Urine filter membrane photographed through a 4× microscope objective. Field of view: about 1.5 mm wide and 1.1 mm high.
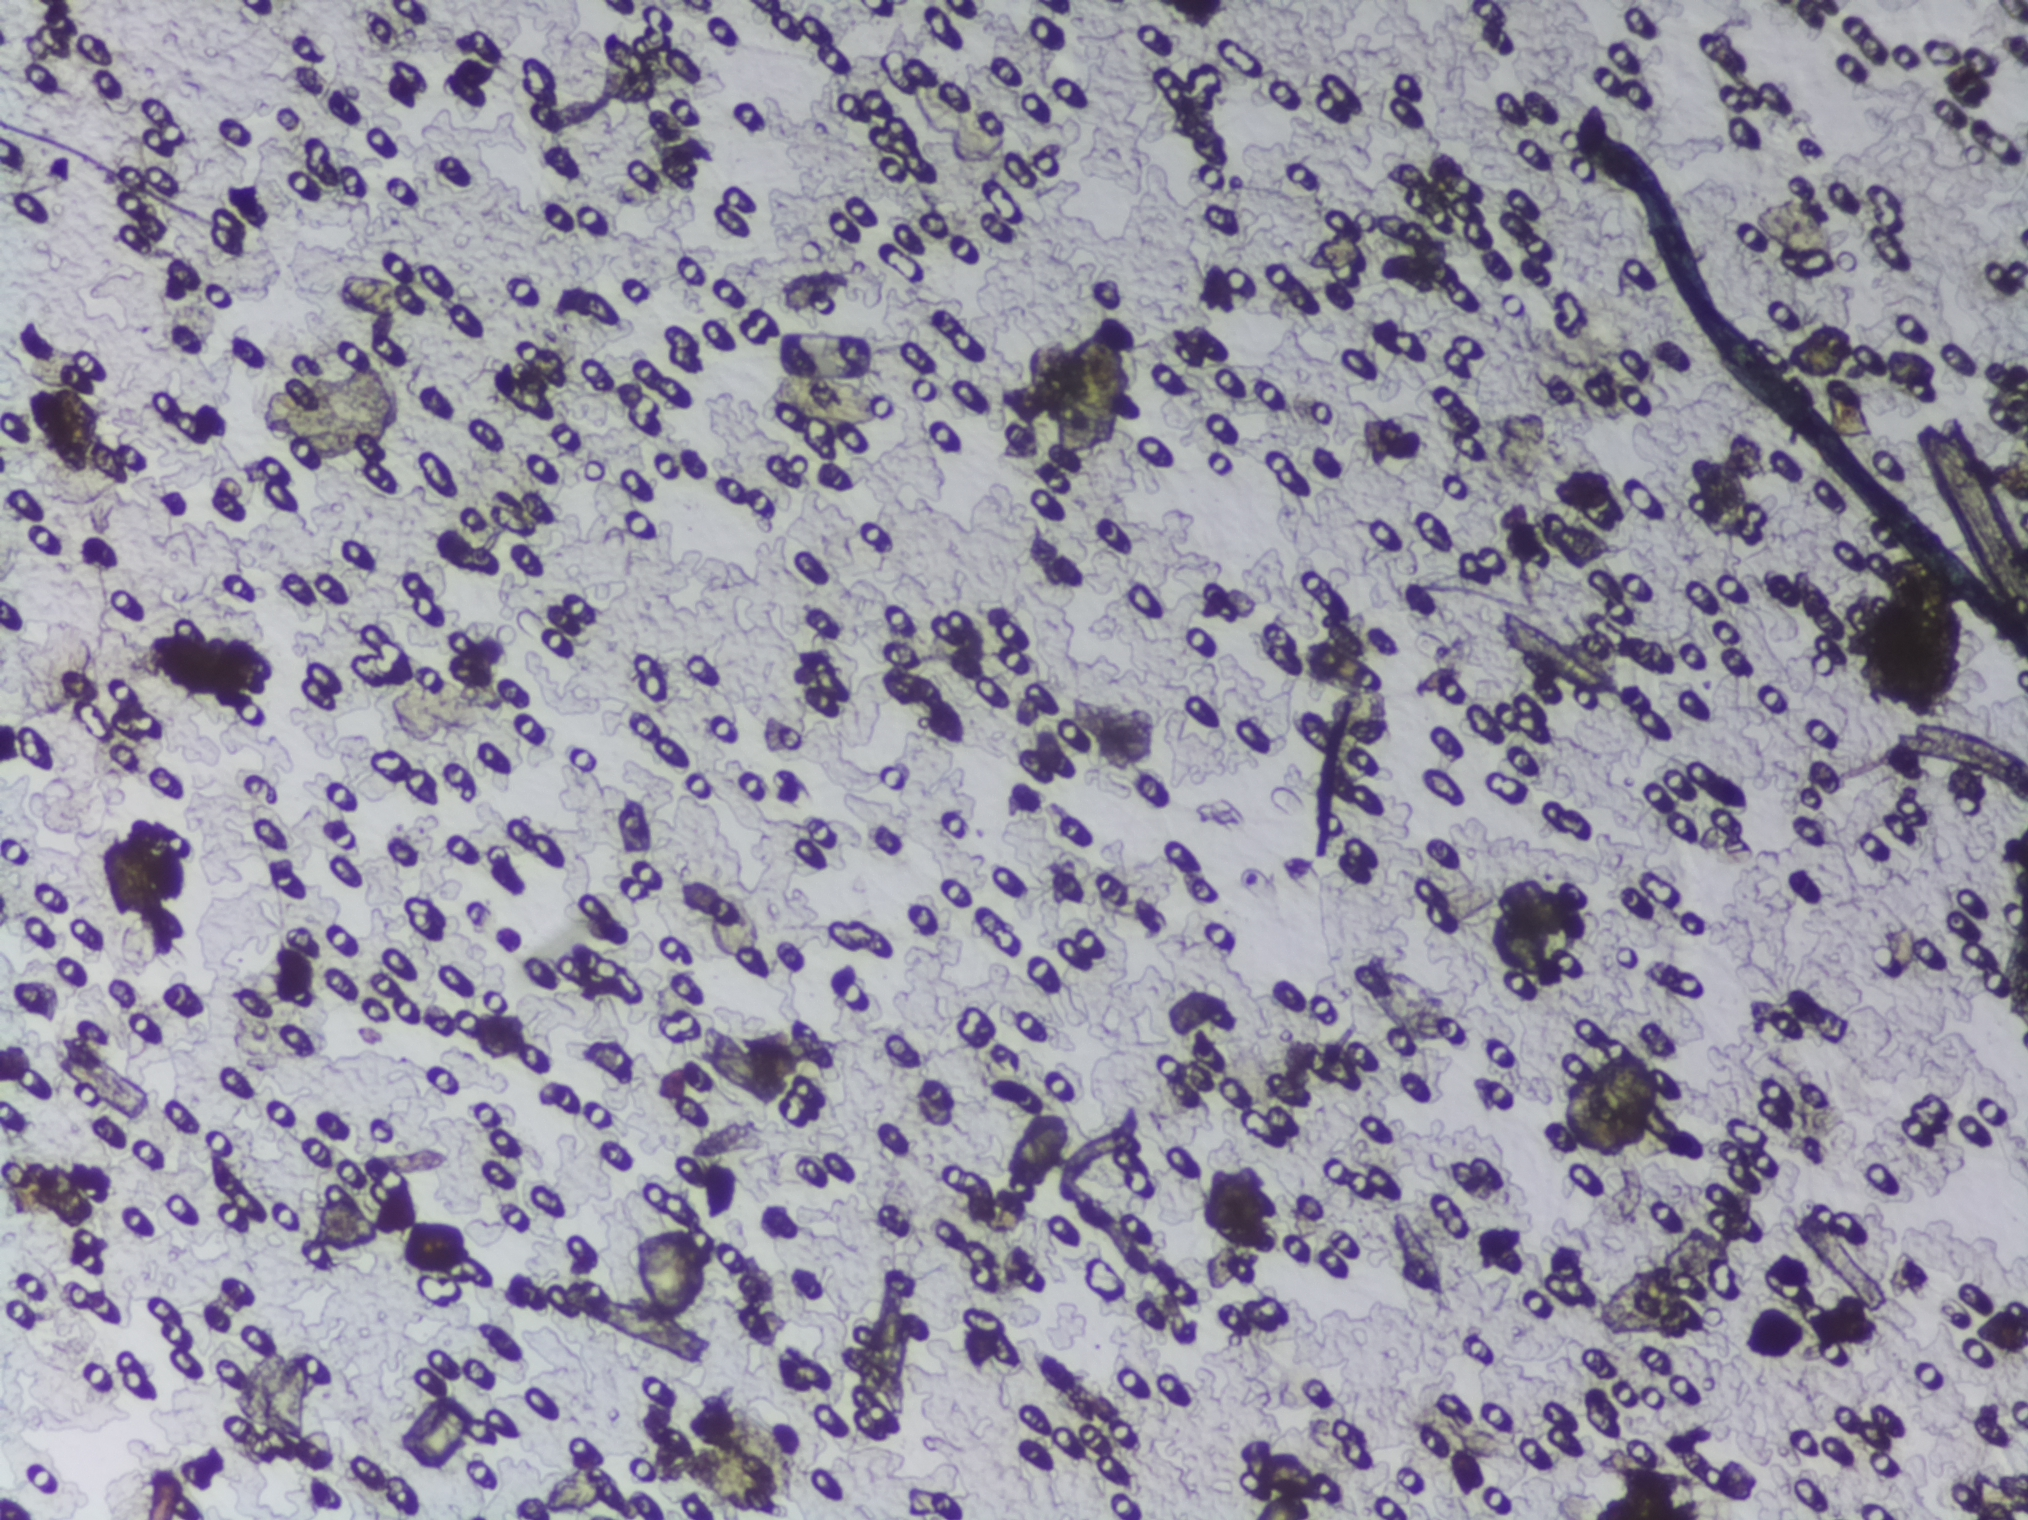
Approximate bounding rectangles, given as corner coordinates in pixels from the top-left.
The expert annotation marks no Schistosoma egg in this field of view.